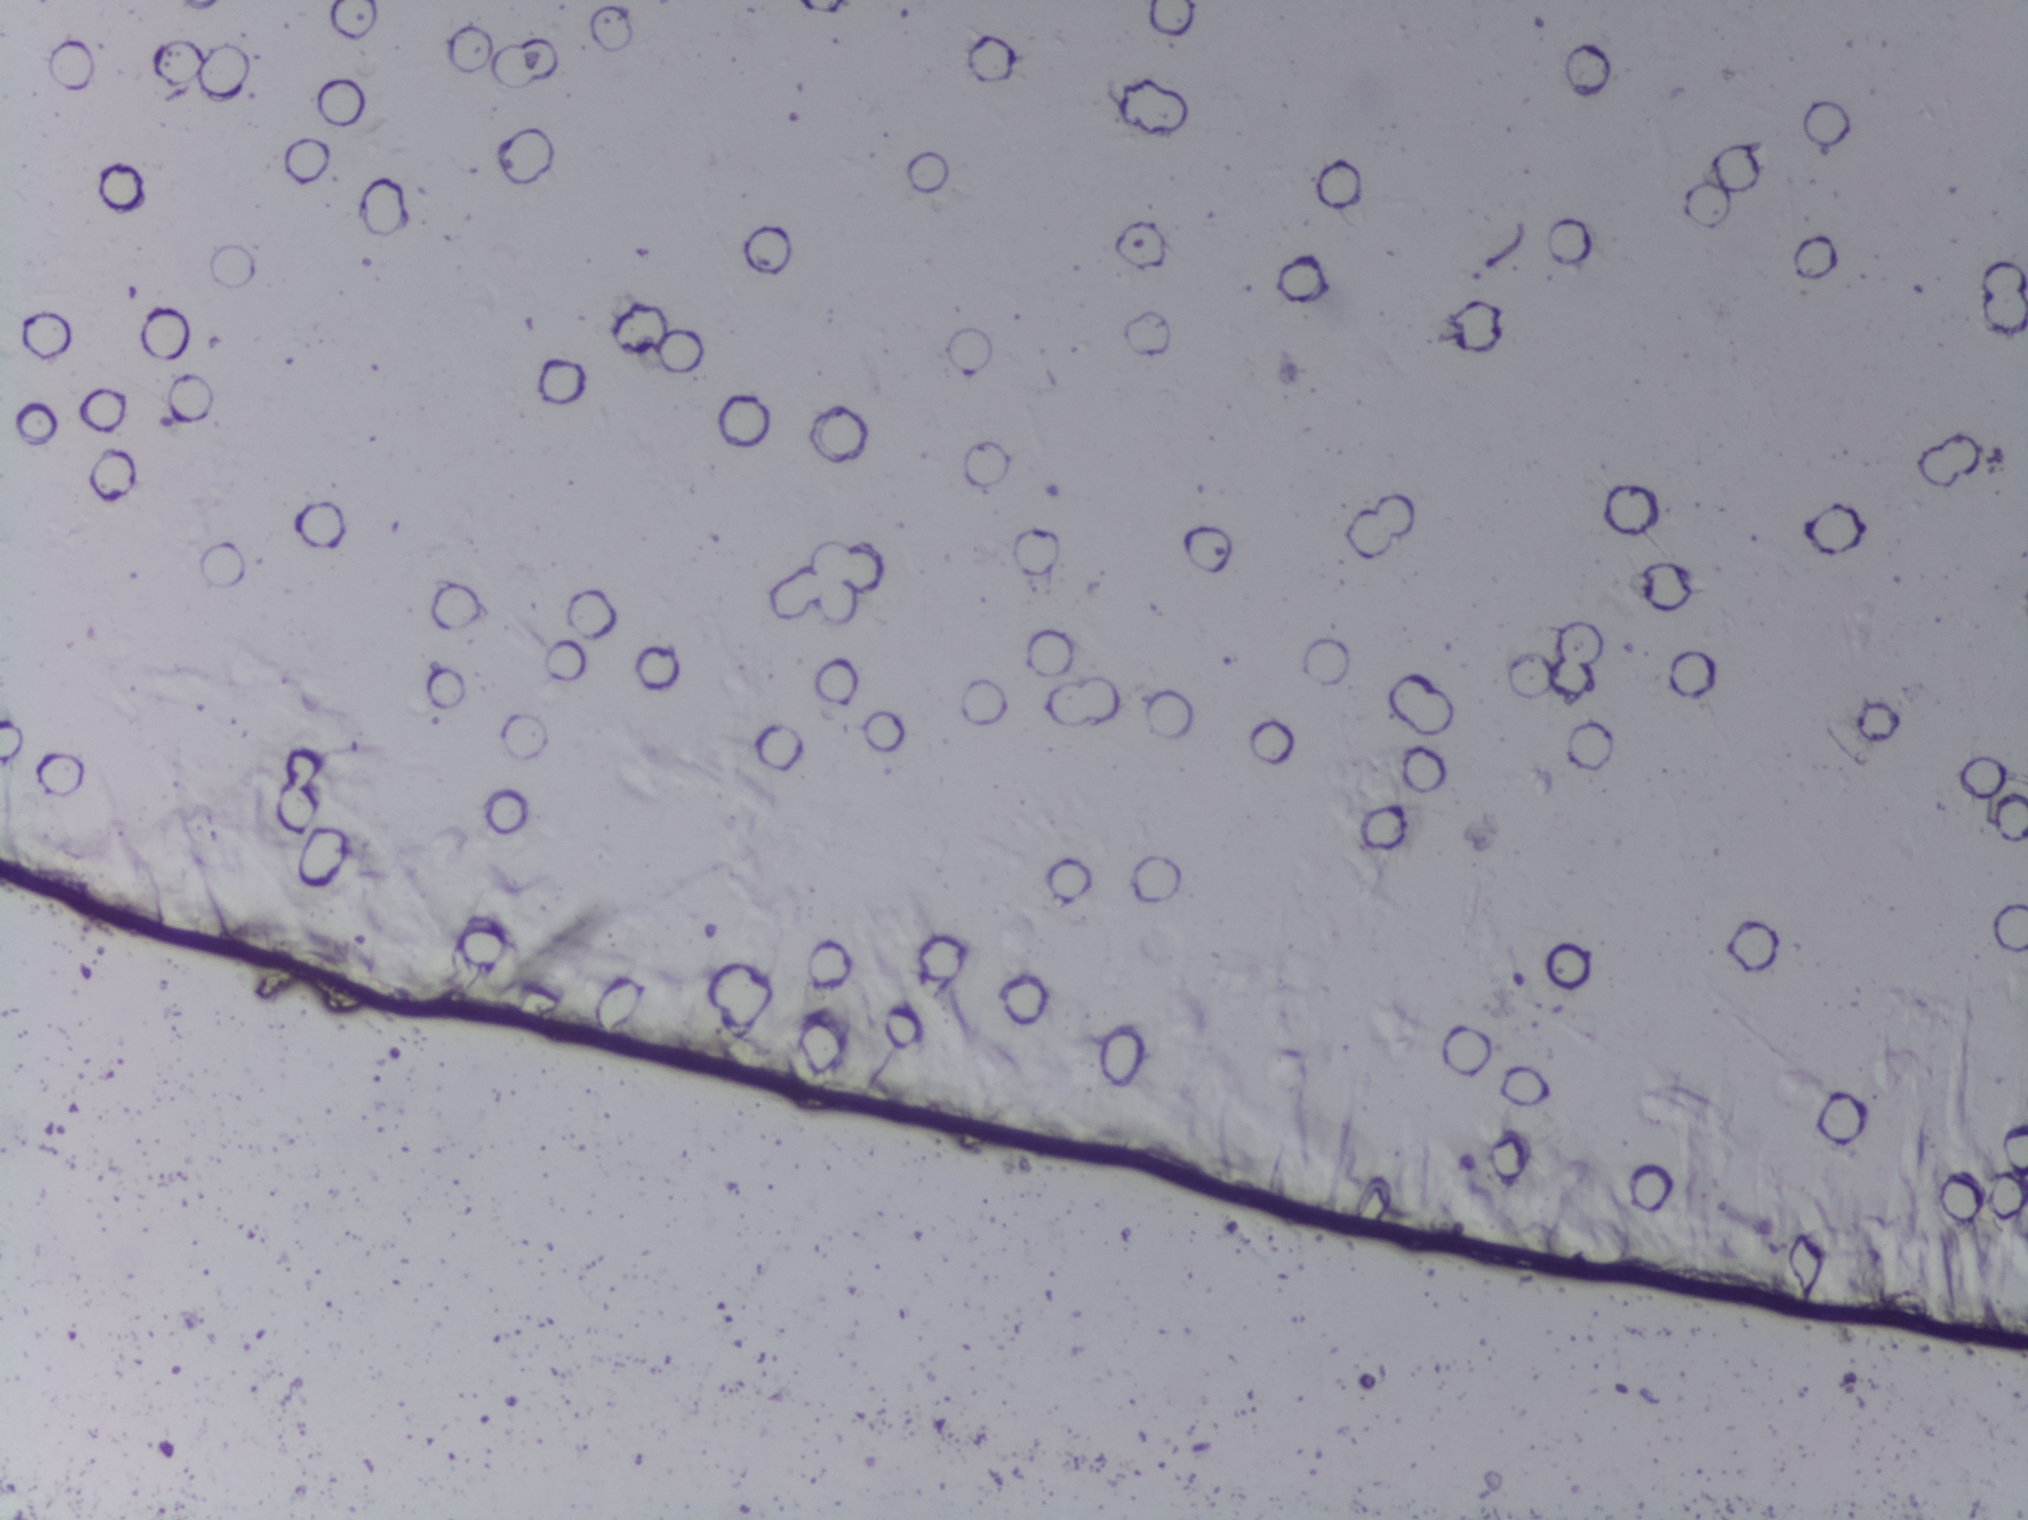
Photograph from an automated digital microscope: urine filter membrane, 4× objective. Field of view: about 1.5 mm wide and 1.1 mm high.
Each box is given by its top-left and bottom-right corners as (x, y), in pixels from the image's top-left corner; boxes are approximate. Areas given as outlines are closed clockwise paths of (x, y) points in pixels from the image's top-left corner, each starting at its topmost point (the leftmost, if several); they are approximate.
No area of this image was outlined as a Schistosoma egg.